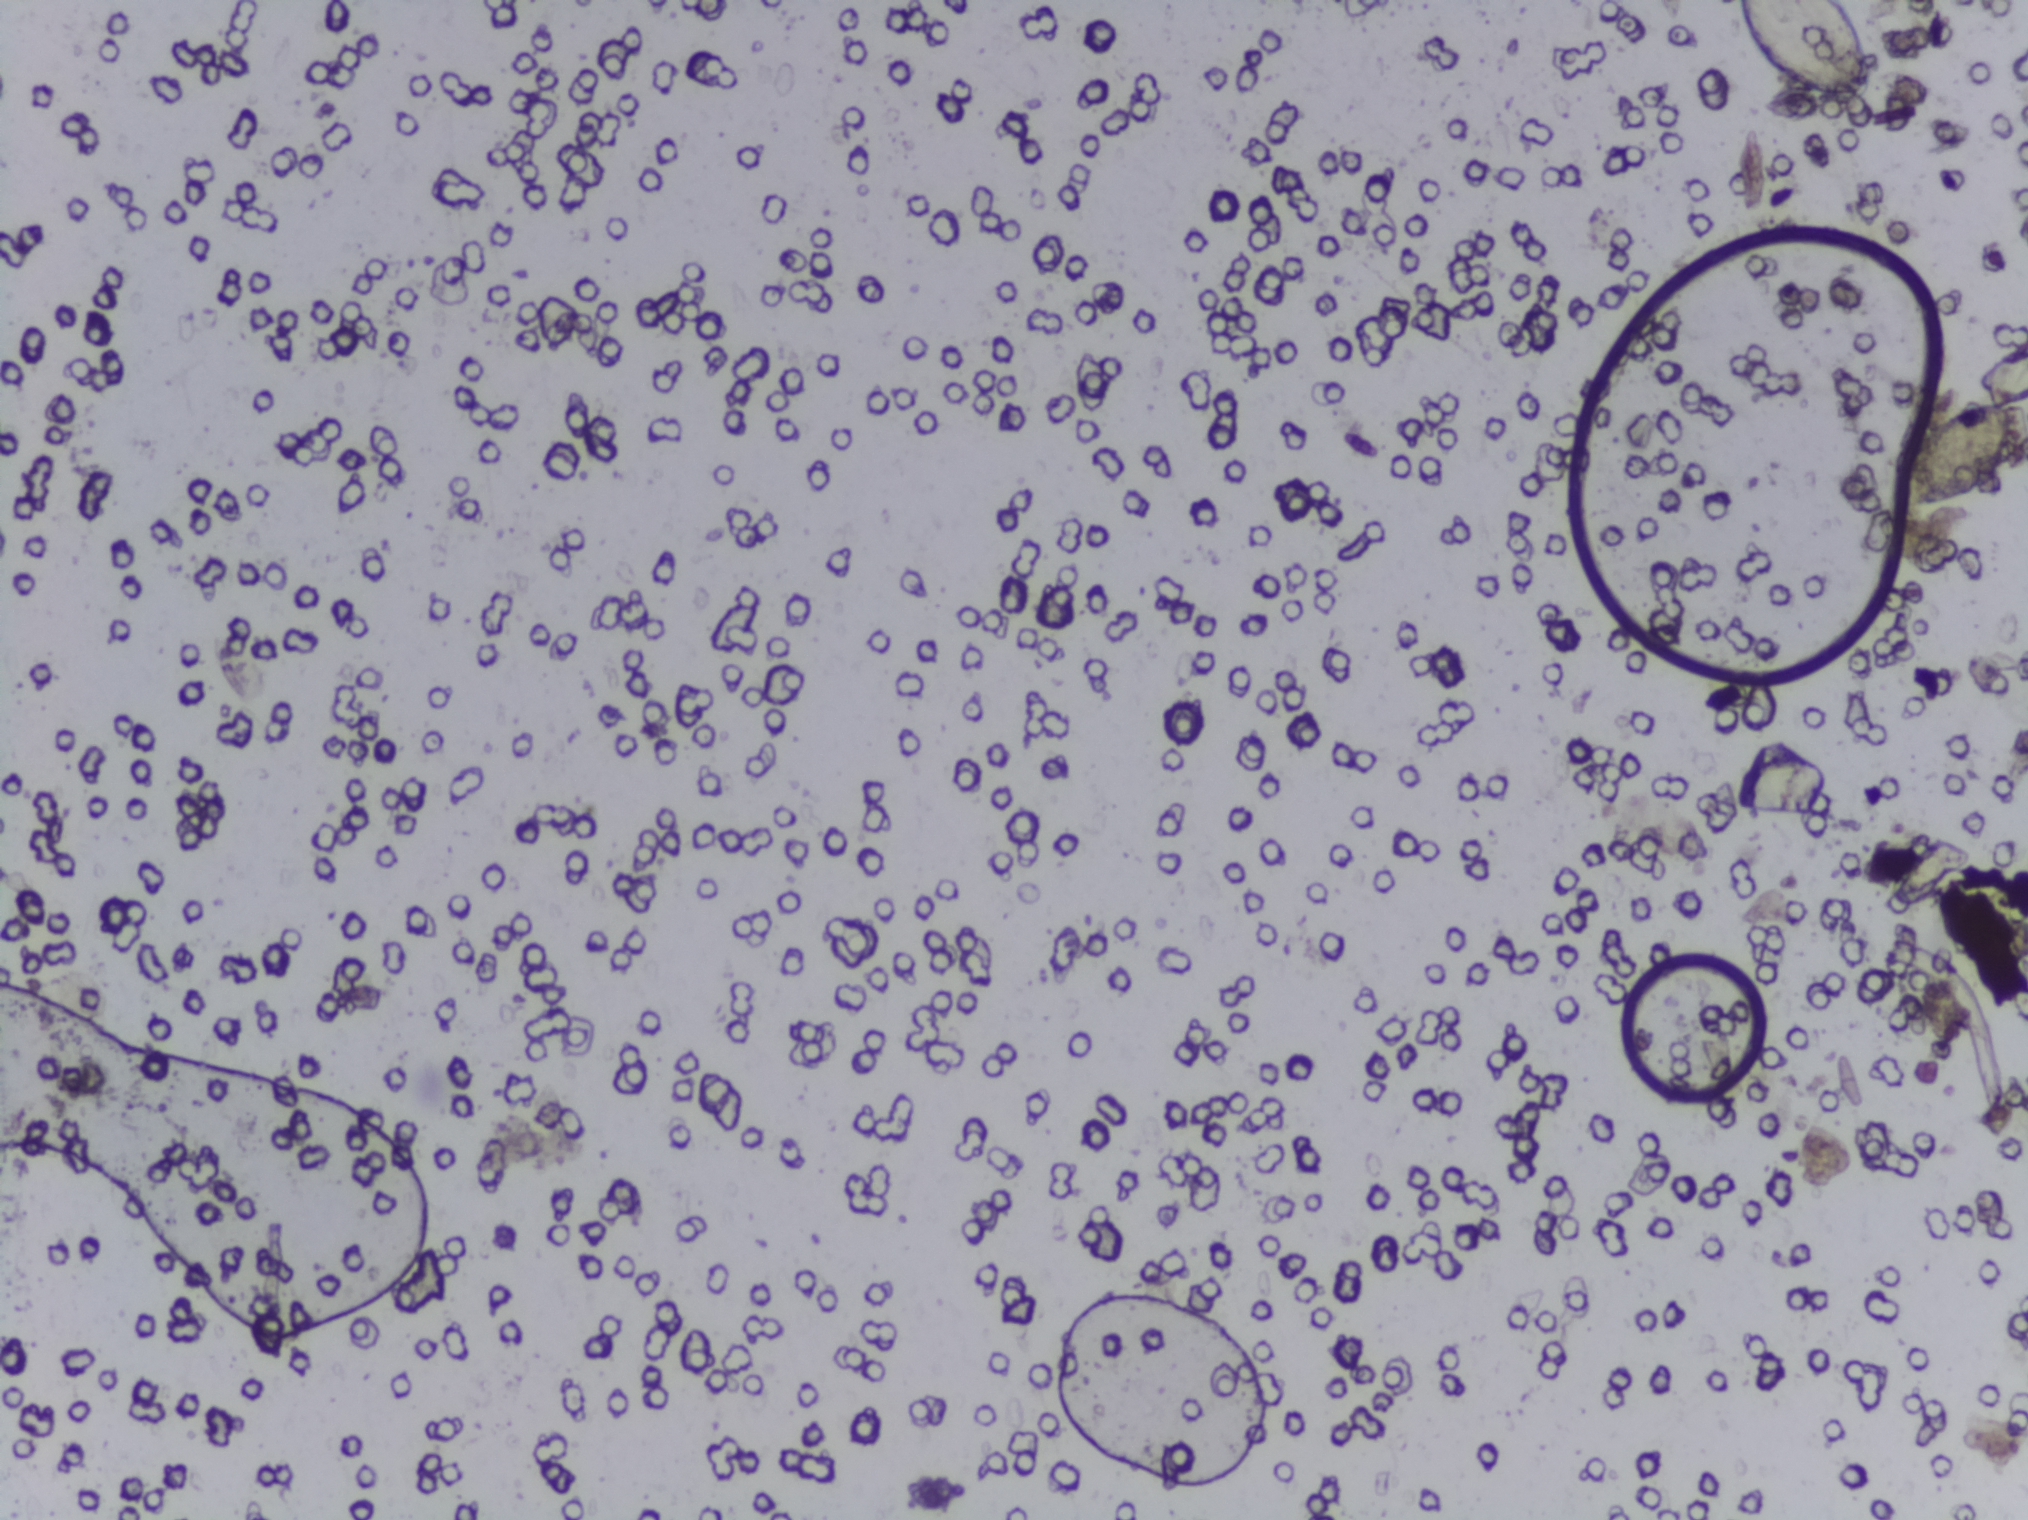
Microscope photograph (4× objective) of a membrane that a urine sample was filtered through. Field of view: about 1.5 mm wide and 1.1 mm high.
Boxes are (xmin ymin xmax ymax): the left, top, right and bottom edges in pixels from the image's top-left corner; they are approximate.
Findings: two areas outlined as Schistosoma eggs. Locations, left to right: (xmin=1736 ymin=0 xmax=1866 ymax=104) (reaching the top edge of the frame); (xmin=1904 ymin=401 xmax=2012 ymax=506). Eggs that touch can end up inside the same outlined area.